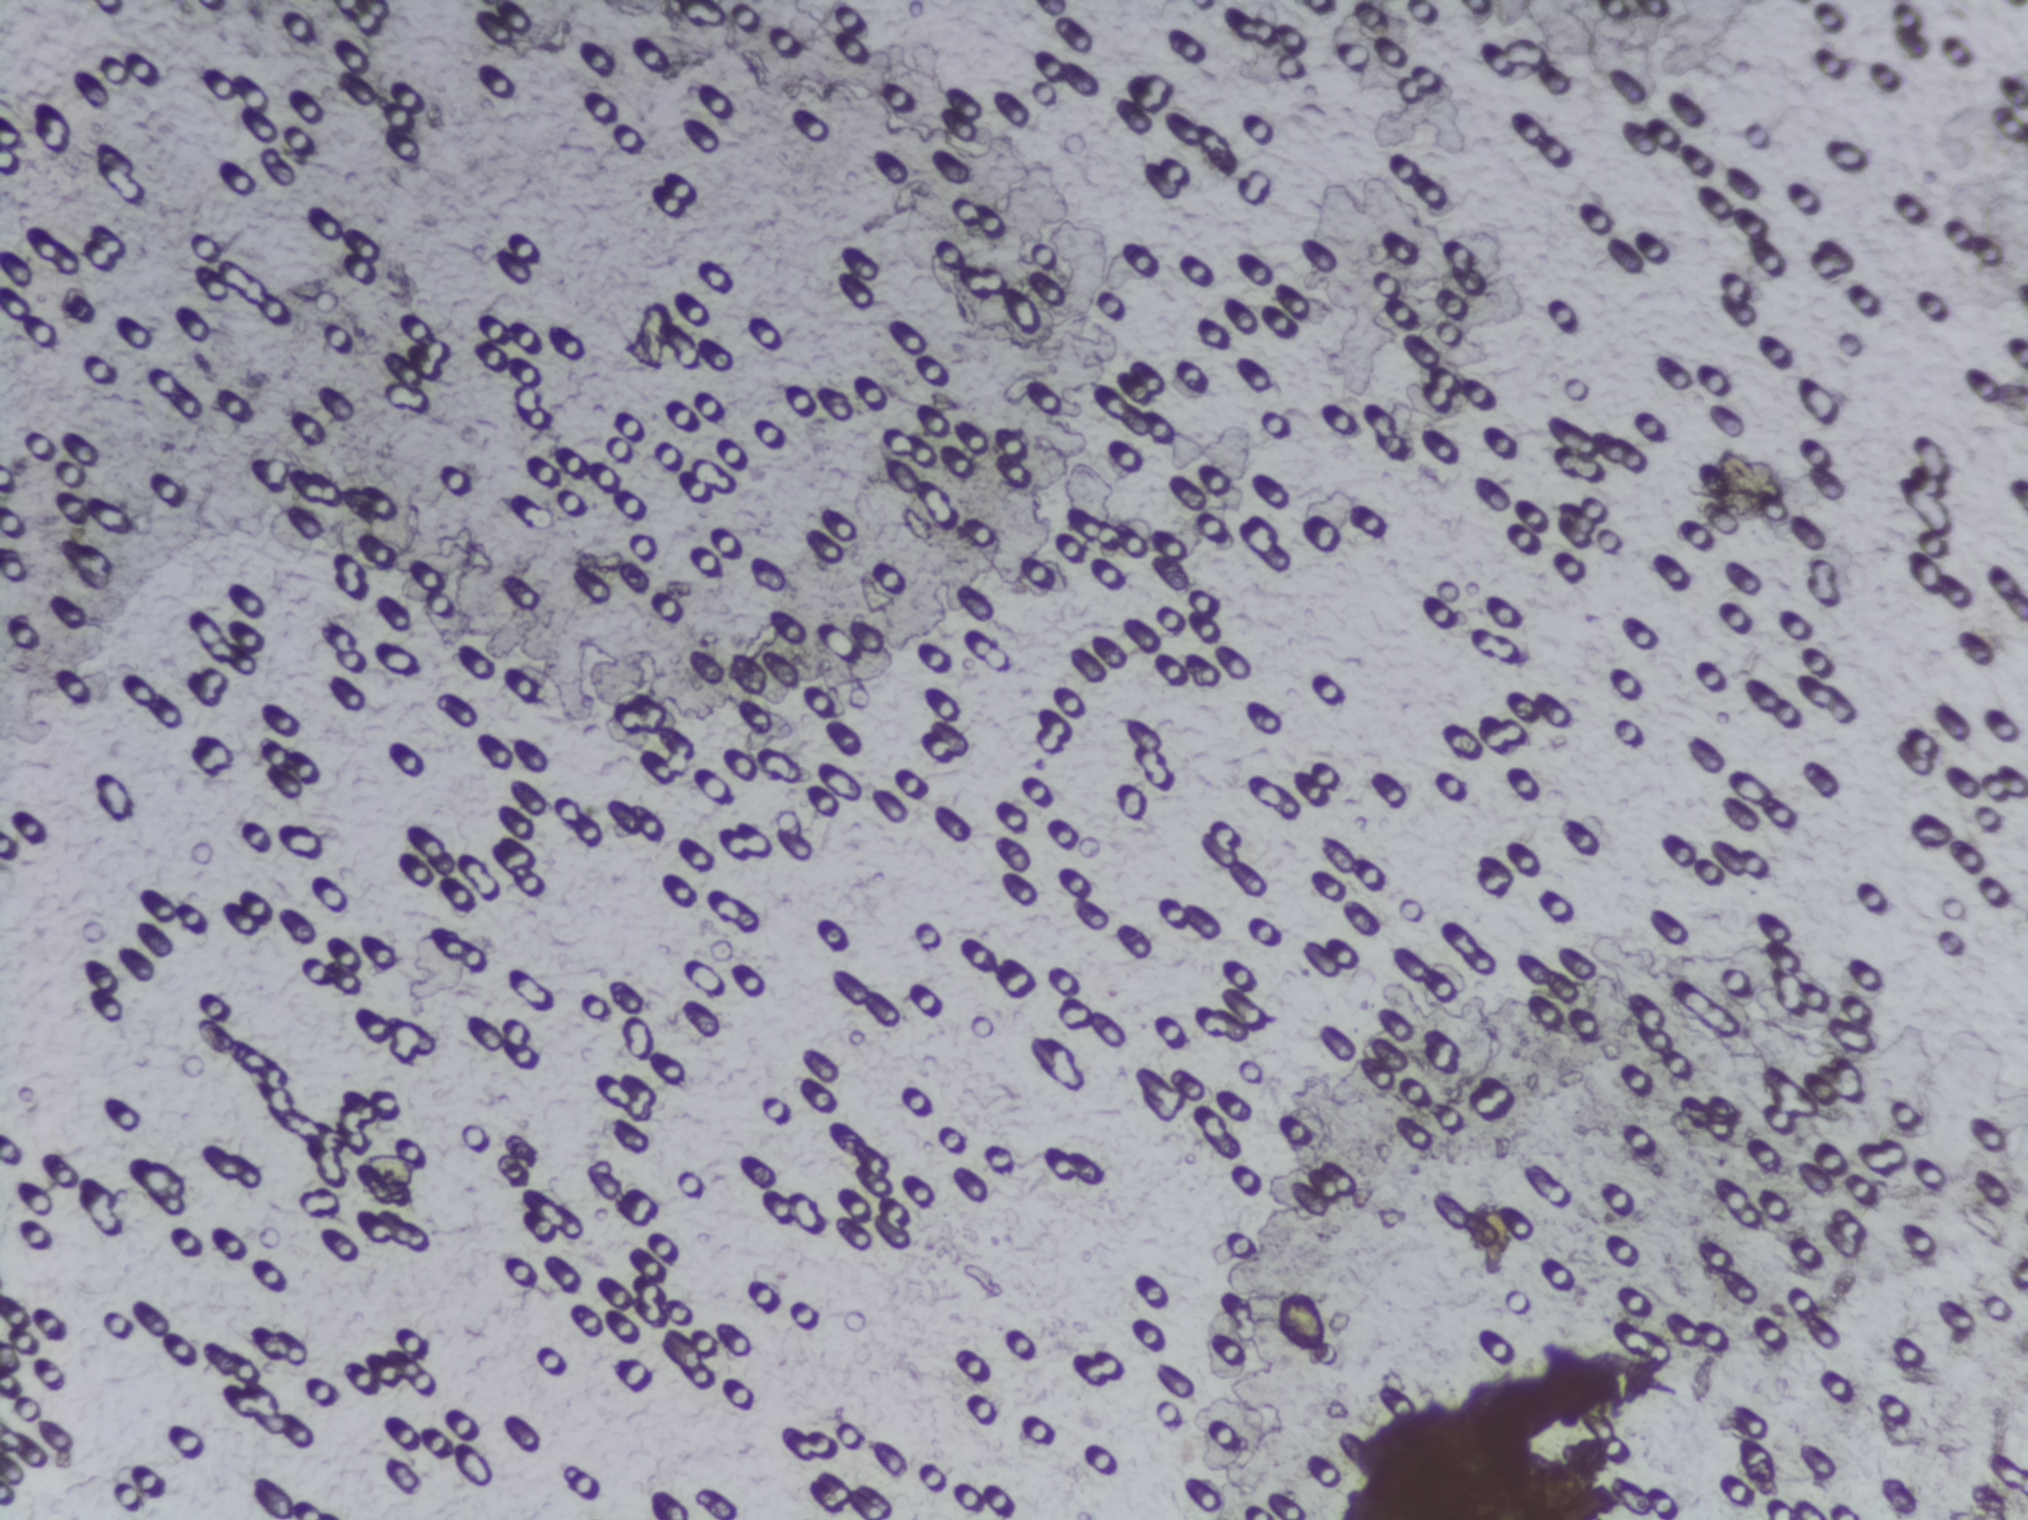
Photomicrograph of a urine filtration membrane, 4× objective.
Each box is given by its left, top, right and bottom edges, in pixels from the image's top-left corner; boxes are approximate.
No area of this image was outlined as a Schistosoma egg.